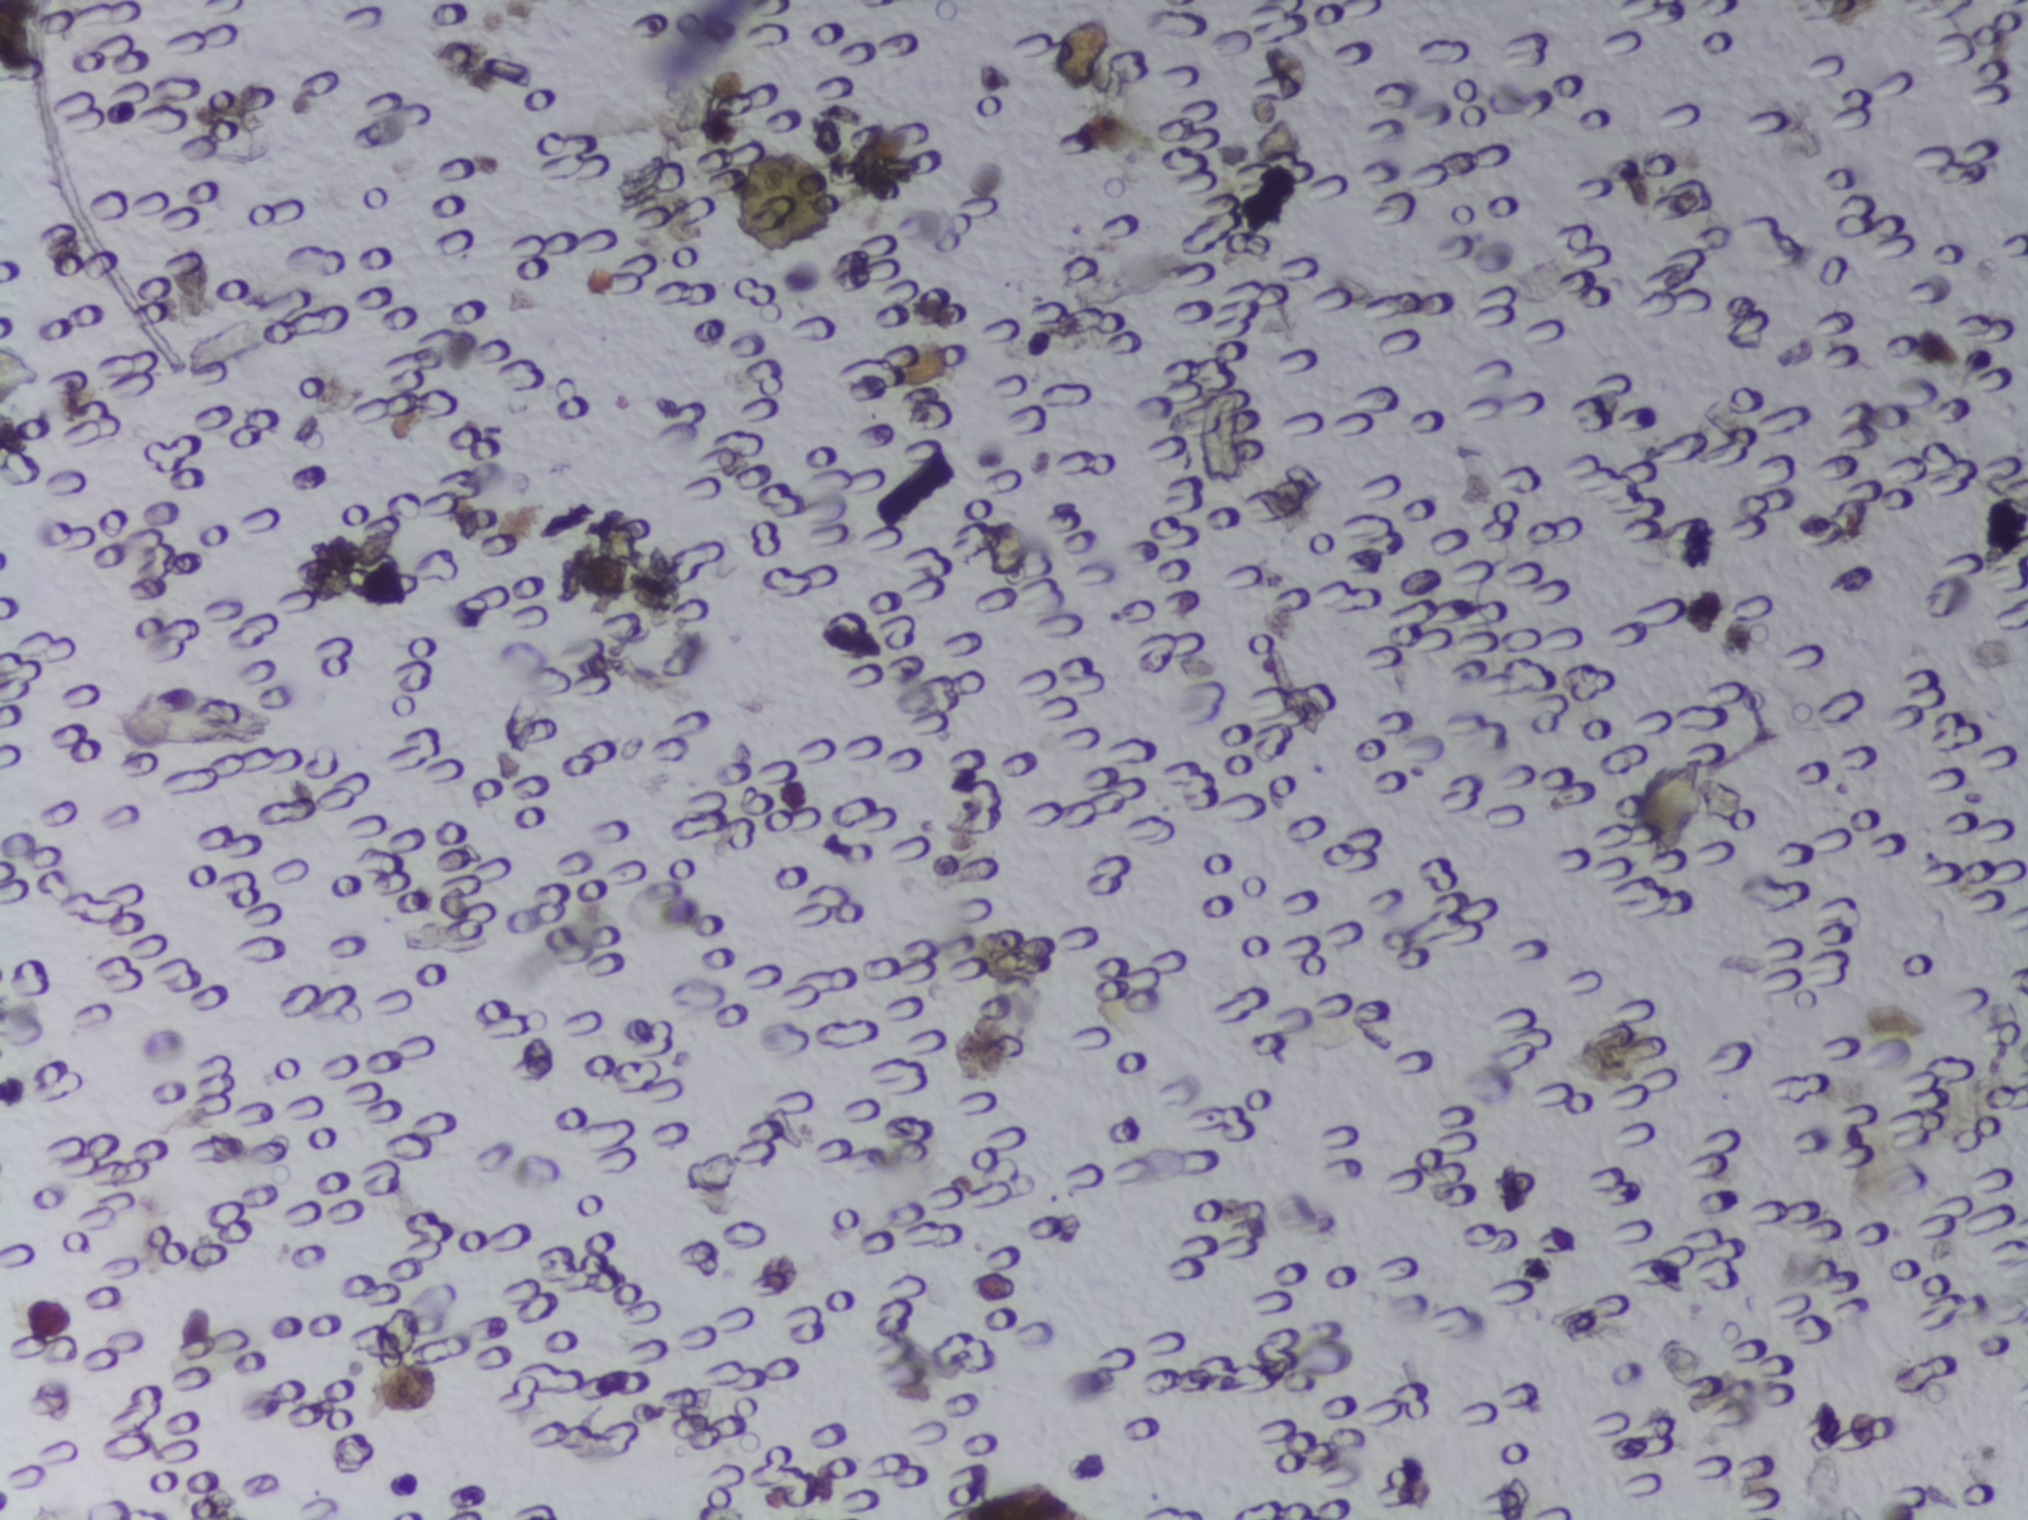
Urine filter membrane photographed through a 4× microscope objective. The image covers about 1.5 × 1.1 mm of the membrane.
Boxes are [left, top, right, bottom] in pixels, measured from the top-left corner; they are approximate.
No area of this image was outlined as a Schistosoma egg.